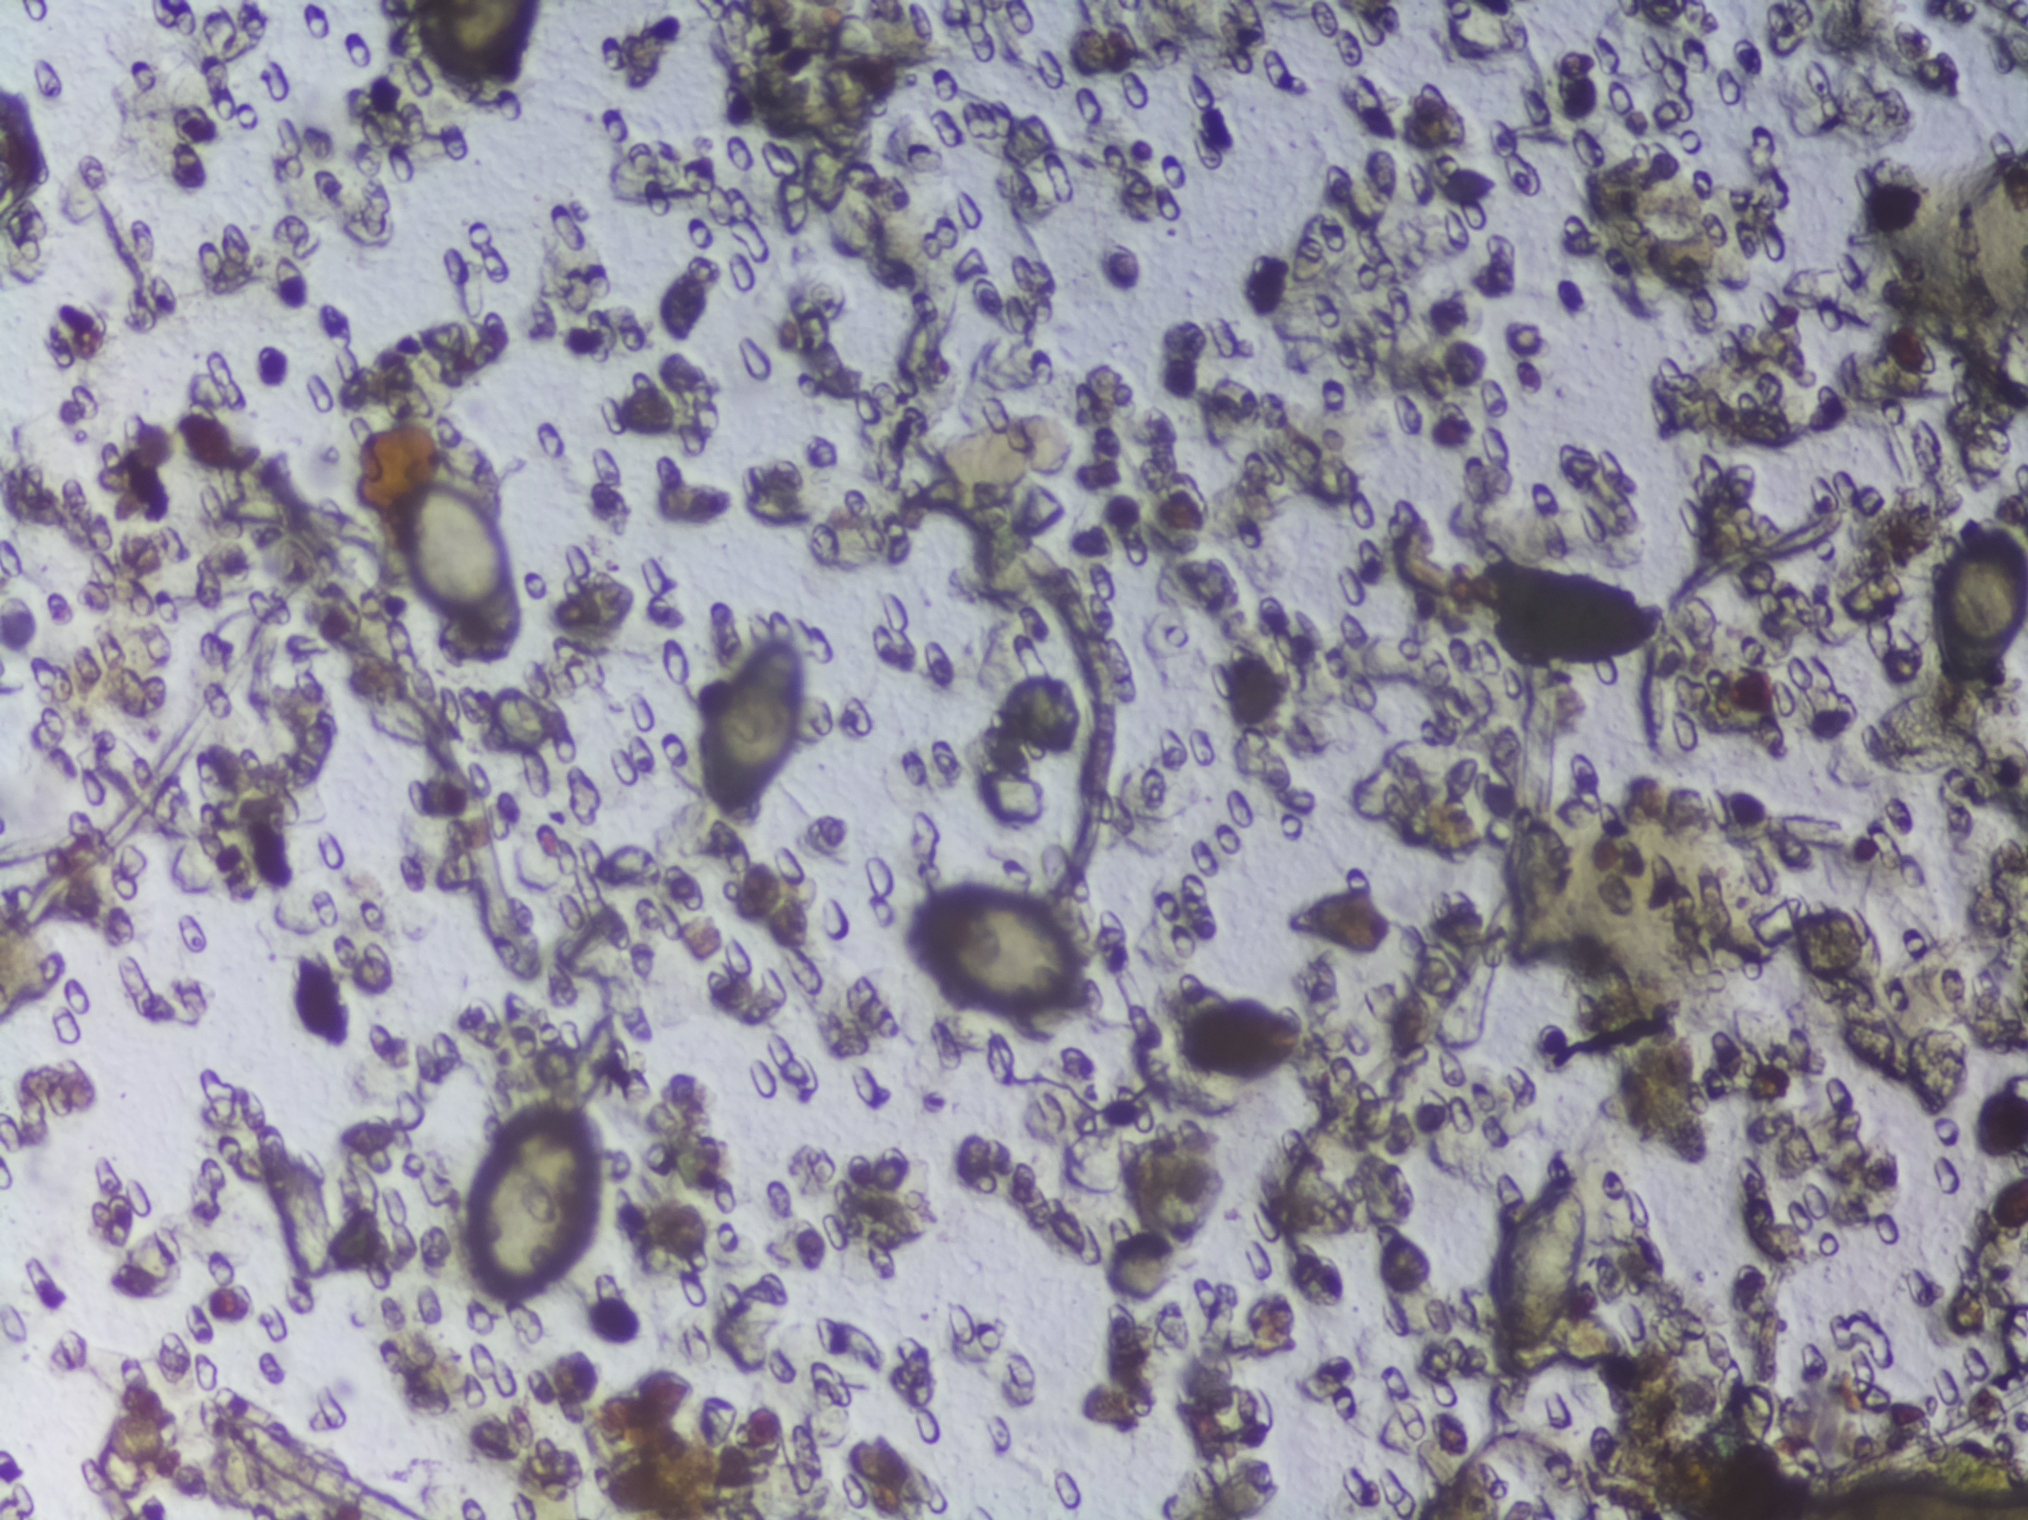
Photomicrograph of a urine filtration membrane, 4× objective.
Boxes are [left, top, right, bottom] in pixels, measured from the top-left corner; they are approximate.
Six areas of this image are outlined as Schistosoma eggs, from left to right: [395, 479, 524, 644]; [467, 1099, 602, 1320]; [699, 641, 808, 834]; [907, 891, 1098, 1020]; [1485, 1181, 1589, 1382]; [1929, 501, 2027, 709] (reaching the right edge of the frame). A single outlined area may contain several eggs.